One field of view of a urine filter membrane, 4× objective, 2028 × 1520 pixels. The field of view is about 1.5 mm × 1.1 mm.
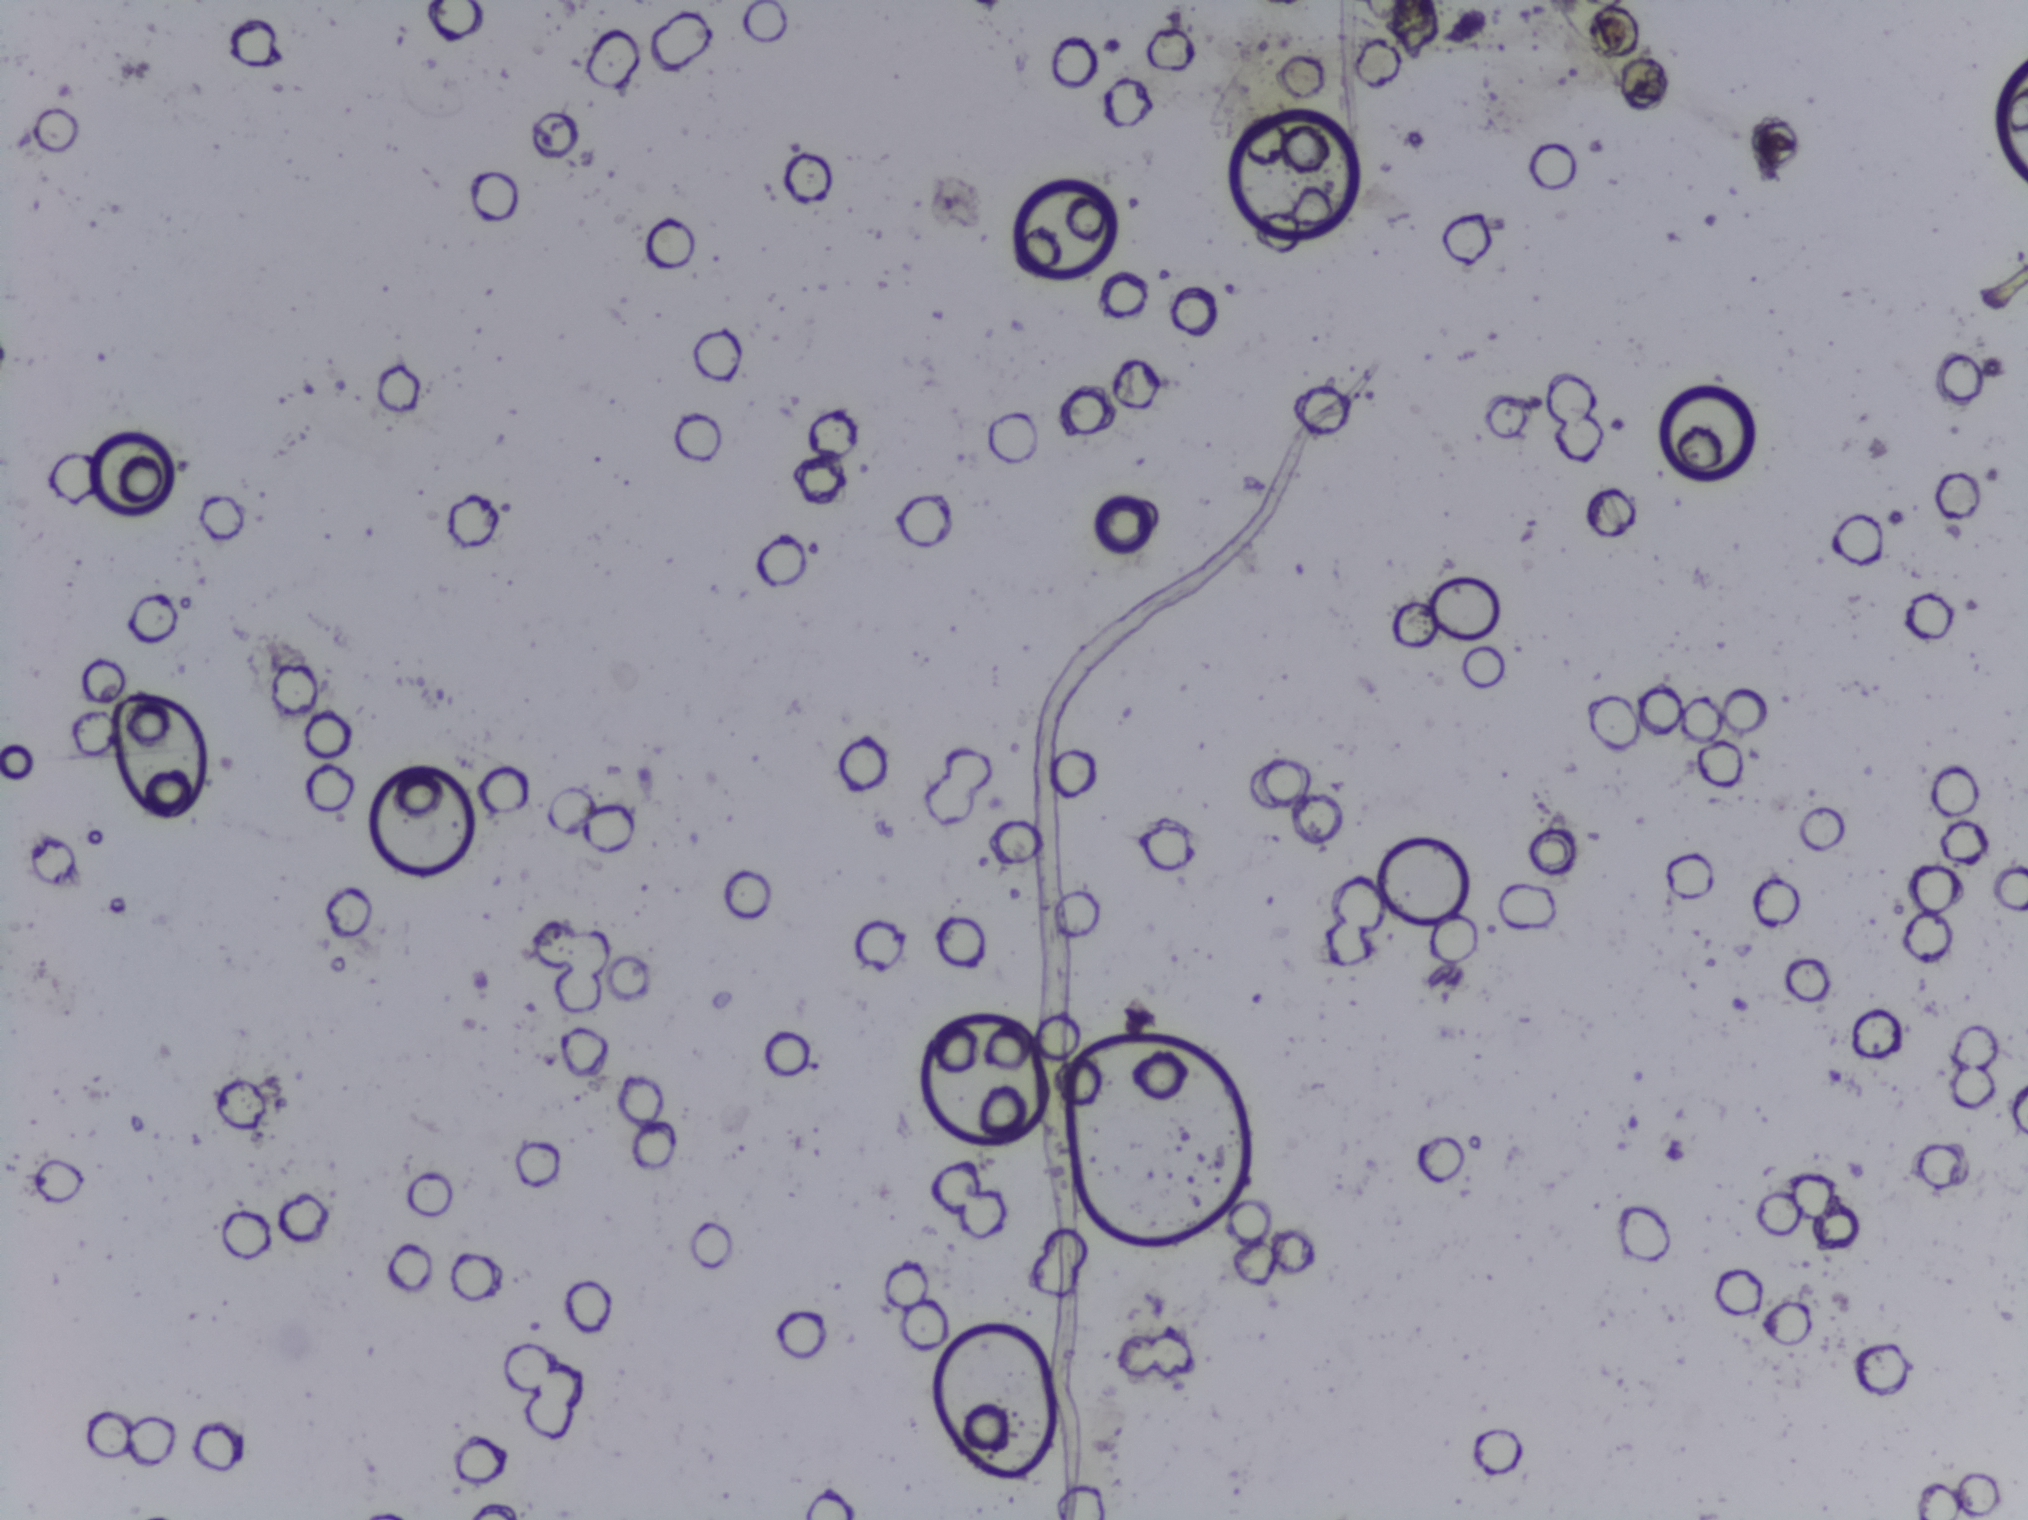
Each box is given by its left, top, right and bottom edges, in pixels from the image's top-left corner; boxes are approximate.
The expert annotation outlines no Schistosoma egg in this image.